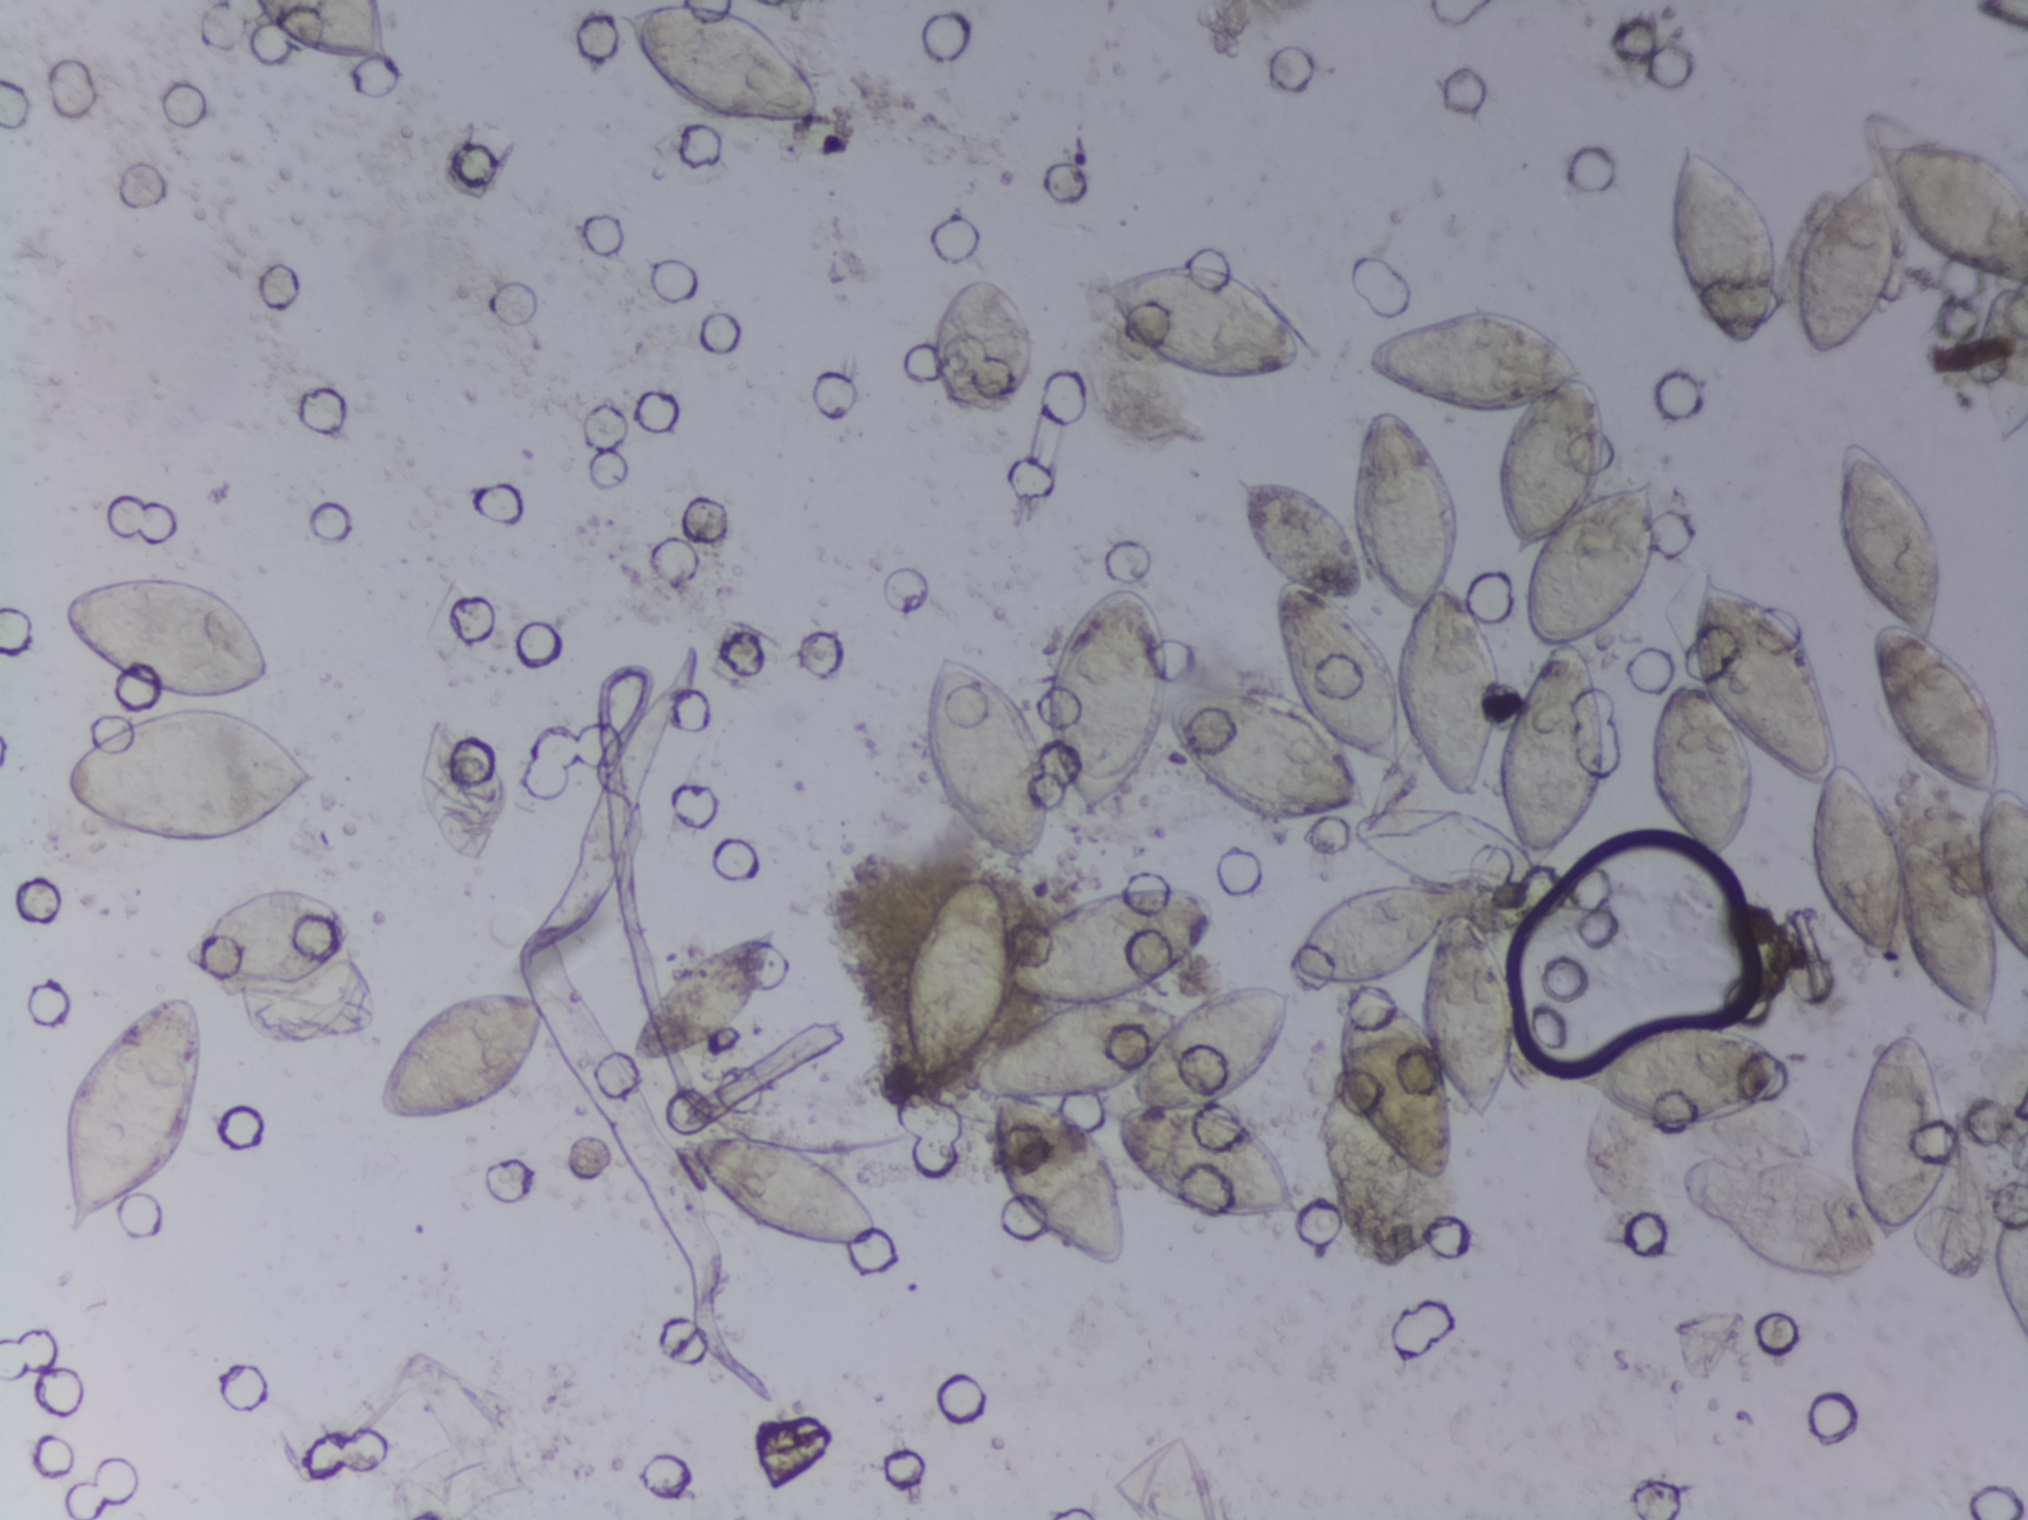
Photomicrograph of a urine filtration membrane, 4× objective.
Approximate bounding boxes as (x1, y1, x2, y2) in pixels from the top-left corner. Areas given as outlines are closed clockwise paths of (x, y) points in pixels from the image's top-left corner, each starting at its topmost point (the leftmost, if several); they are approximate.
16 areas of this image are outlined as Schistosoma eggs, from left to right: box (58, 568, 317, 849) (eggs clustered together); box (60, 993, 207, 1237); box (178, 884, 355, 988); box (251, 0, 397, 69) (reaching the top edge of the frame); box (373, 988, 548, 1123); box (414, 717, 505, 869); box (601, 0, 838, 135) (reaching the top edge of the frame); box (626, 926, 776, 1064); box (681, 1125, 884, 1252); outline (1494, 303), (1518, 310), (1577, 353), (1581, 372), (1604, 393), (1610, 456), (1601, 492), (1646, 470), (1659, 488), (1664, 546), (1655, 573), (1624, 627), (1586, 645), (1604, 678), (1614, 773), (1597, 820), (1558, 863), (1592, 896), (1594, 907), (1535, 911), (1489, 893), (1466, 892), (1518, 975), (1526, 1055), (1488, 1125), (1475, 1125), (1460, 1109), (1464, 1161), (1448, 1183), (1417, 1185), (1371, 1143), (1342, 1102), (1333, 1075), (1333, 1003), (1340, 983), (1284, 980), (1296, 1004), (1294, 1031), (1268, 1073), (1237, 1102), (1302, 1180), (1308, 1204), (1302, 1219), (1201, 1225), (1163, 1211), (1134, 1182), (1115, 1144), (1113, 1108), (1123, 1092), (1069, 1103), (1109, 1145), (1138, 1238), (1130, 1269), (1112, 1279), (1085, 1277), (1053, 1257), (1011, 1209), (987, 1155), (989, 1105), (965, 1095), (956, 1072), (934, 1091), (921, 1089), (903, 1061), (901, 960), (919, 922), (973, 872), (988, 872), (1004, 892), (1015, 939), (1047, 908), (1077, 892), (1113, 882), (1184, 880), (1212, 898), (1216, 927), (1192, 961), (1157, 992), (1178, 1002), (1221, 978), (1278, 974), (1291, 936), (1330, 891), (1360, 878), (1371, 884), (1406, 881), (1358, 848), (1349, 810), (1303, 825), (1257, 823), (1202, 788), (1165, 733), (1143, 781), (1093, 828), (1068, 806), (1049, 769), (1053, 818), (1039, 858), (1028, 868), (1006, 869), (950, 824), (930, 785), (919, 698), (926, 663), (937, 651), (962, 651), (987, 662), (1022, 700), (1044, 746), (1054, 675), (1047, 671), (1048, 659), (1063, 627), (1112, 585), (1137, 581), (1162, 609), (1173, 684), (1183, 678), (1244, 678), (1292, 691), (1272, 644), (1272, 582), (1246, 552), (1232, 472), (1320, 494), (1341, 512), (1354, 543), (1346, 483), (1359, 420), (1366, 412), (1397, 407), (1432, 435), (1459, 495), (1465, 549), (1454, 577), (1476, 586), (1488, 604), (1502, 658), (1500, 736), (1511, 687), (1540, 650), (1523, 631), (1525, 560), (1505, 551), (1494, 498), (1497, 447), (1512, 417), (1479, 416), (1406, 392), (1377, 373), (1368, 354), (1368, 345), (1394, 326) (eggs clustered together); box (1090, 256, 1307, 386); box (1563, 1018, 1794, 1137); outline (1842, 436), (1879, 443), (1922, 489), (1952, 567), (1938, 633), (1954, 642), (1994, 692), (2008, 736), (2008, 786), (2027, 800), (2027, 961), (2002, 938), (2008, 969), (1990, 1033), (1935, 997), (1907, 944), (1902, 963), (1882, 967), (1845, 937), (1809, 868), (1815, 793), (1810, 787), (1757, 759), (1750, 837), (1741, 860), (1727, 869), (1671, 823), (1651, 785), (1651, 703), (1672, 674), (1691, 667), (1689, 591), (1699, 570), (1712, 564), (1776, 600), (1804, 634), (1824, 670), (1846, 760), (1878, 788), (1895, 826), (1910, 822), (1973, 859), (1977, 794), (1915, 761), (1877, 690), (1871, 638), (1882, 617), (1855, 580), (1835, 524), (1833, 461) (eggs clustered together; reaching the right edge of the frame); box (1663, 134, 1780, 345); box (1793, 122, 2027, 365) (reaching the right edge of the frame); box (1851, 1028, 1954, 1247). Eggs that touch can end up inside the same outlined area.